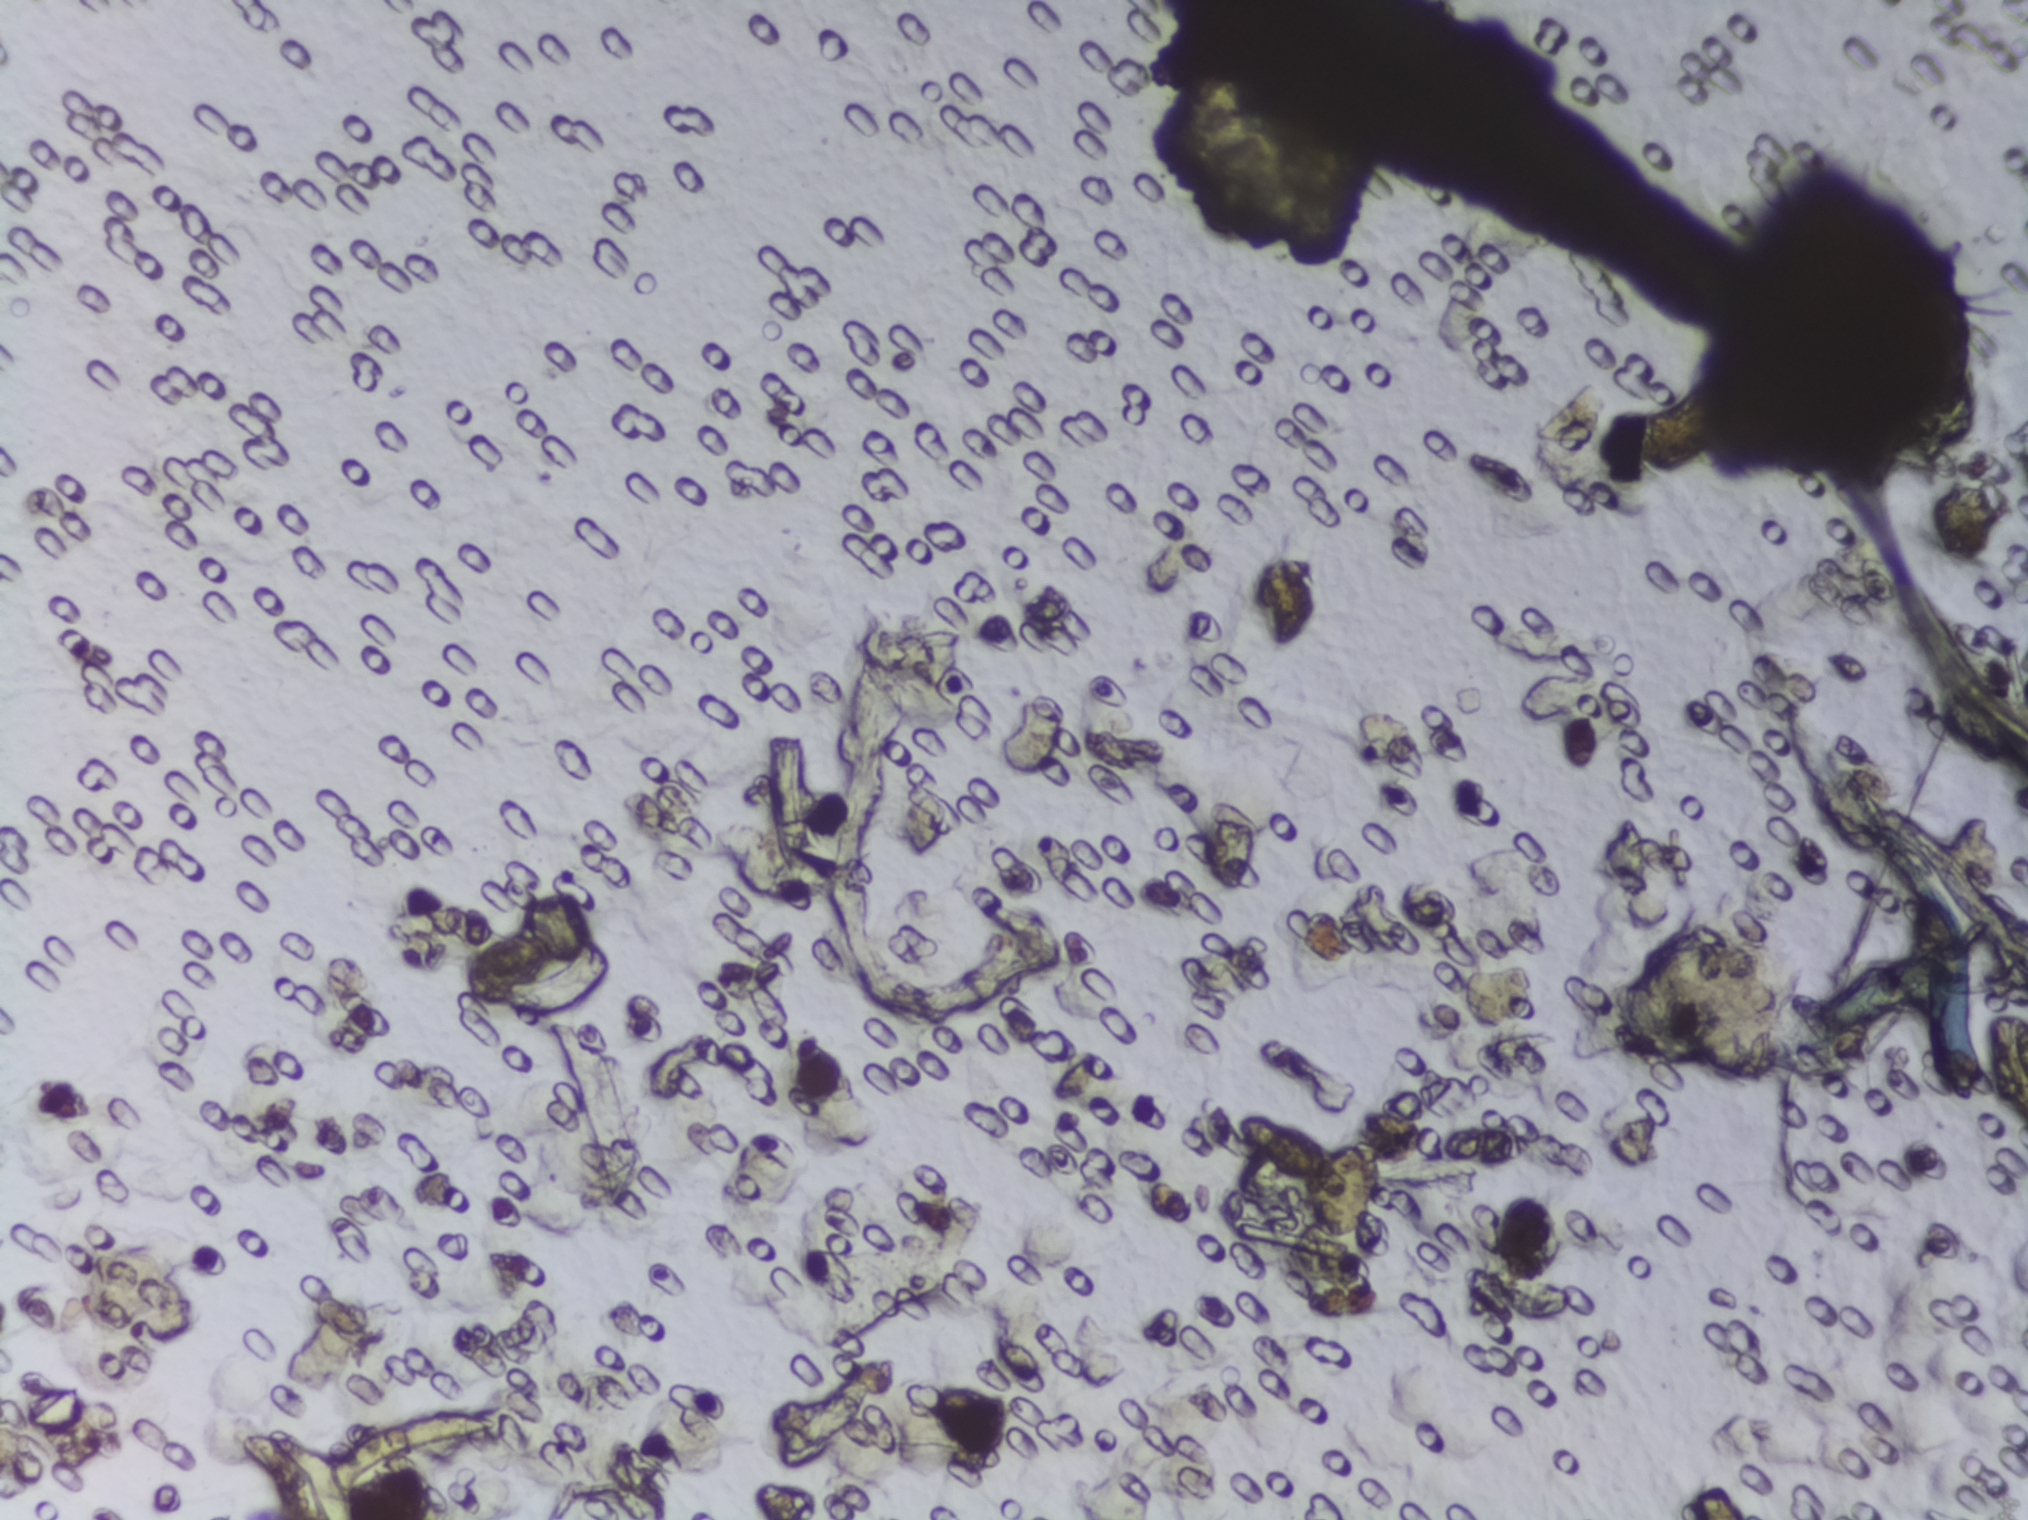
Urine filtration membrane under a 4× objective, photographed by an automated digital microscope.
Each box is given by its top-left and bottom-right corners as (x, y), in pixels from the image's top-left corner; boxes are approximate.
The expert annotation outlines no Schistosoma egg in this image.